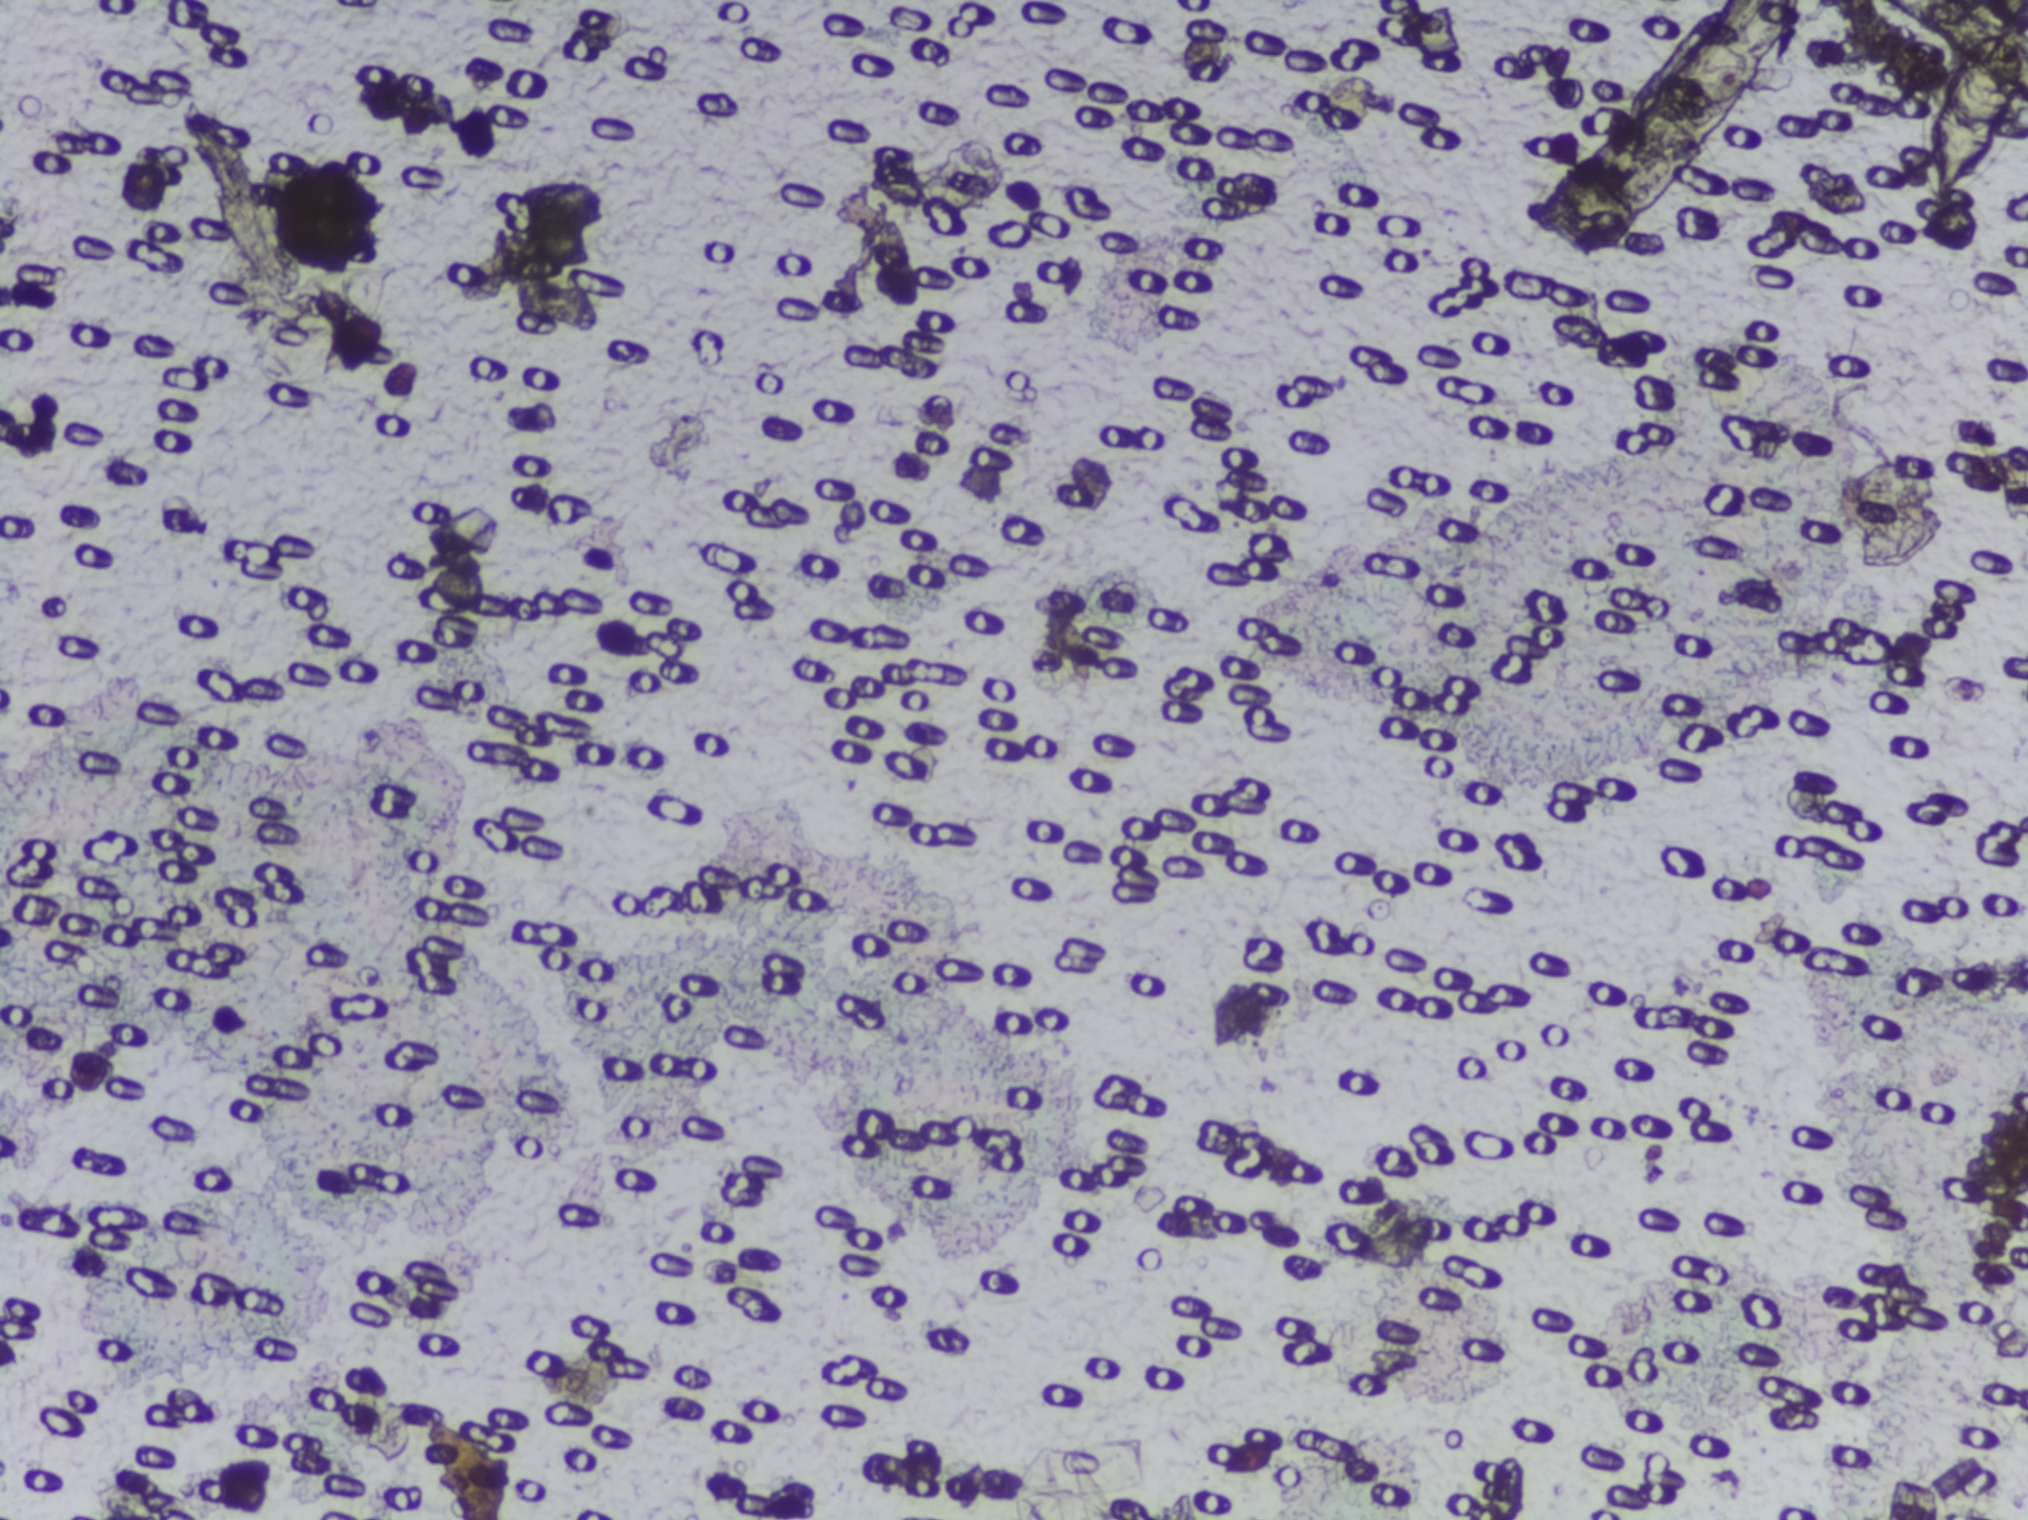
Microscope photograph (4× objective) of a membrane that a urine sample was filtered through.
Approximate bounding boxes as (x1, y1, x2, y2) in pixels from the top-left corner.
Findings: one area outlined as Schistosoma eggs. Location: (1926, 24, 2027, 201) (reaching the right edge of the frame). The marked pixels themselves, not the box around them, cover about 0.5% of the image. An outlined area can hold more than one egg.